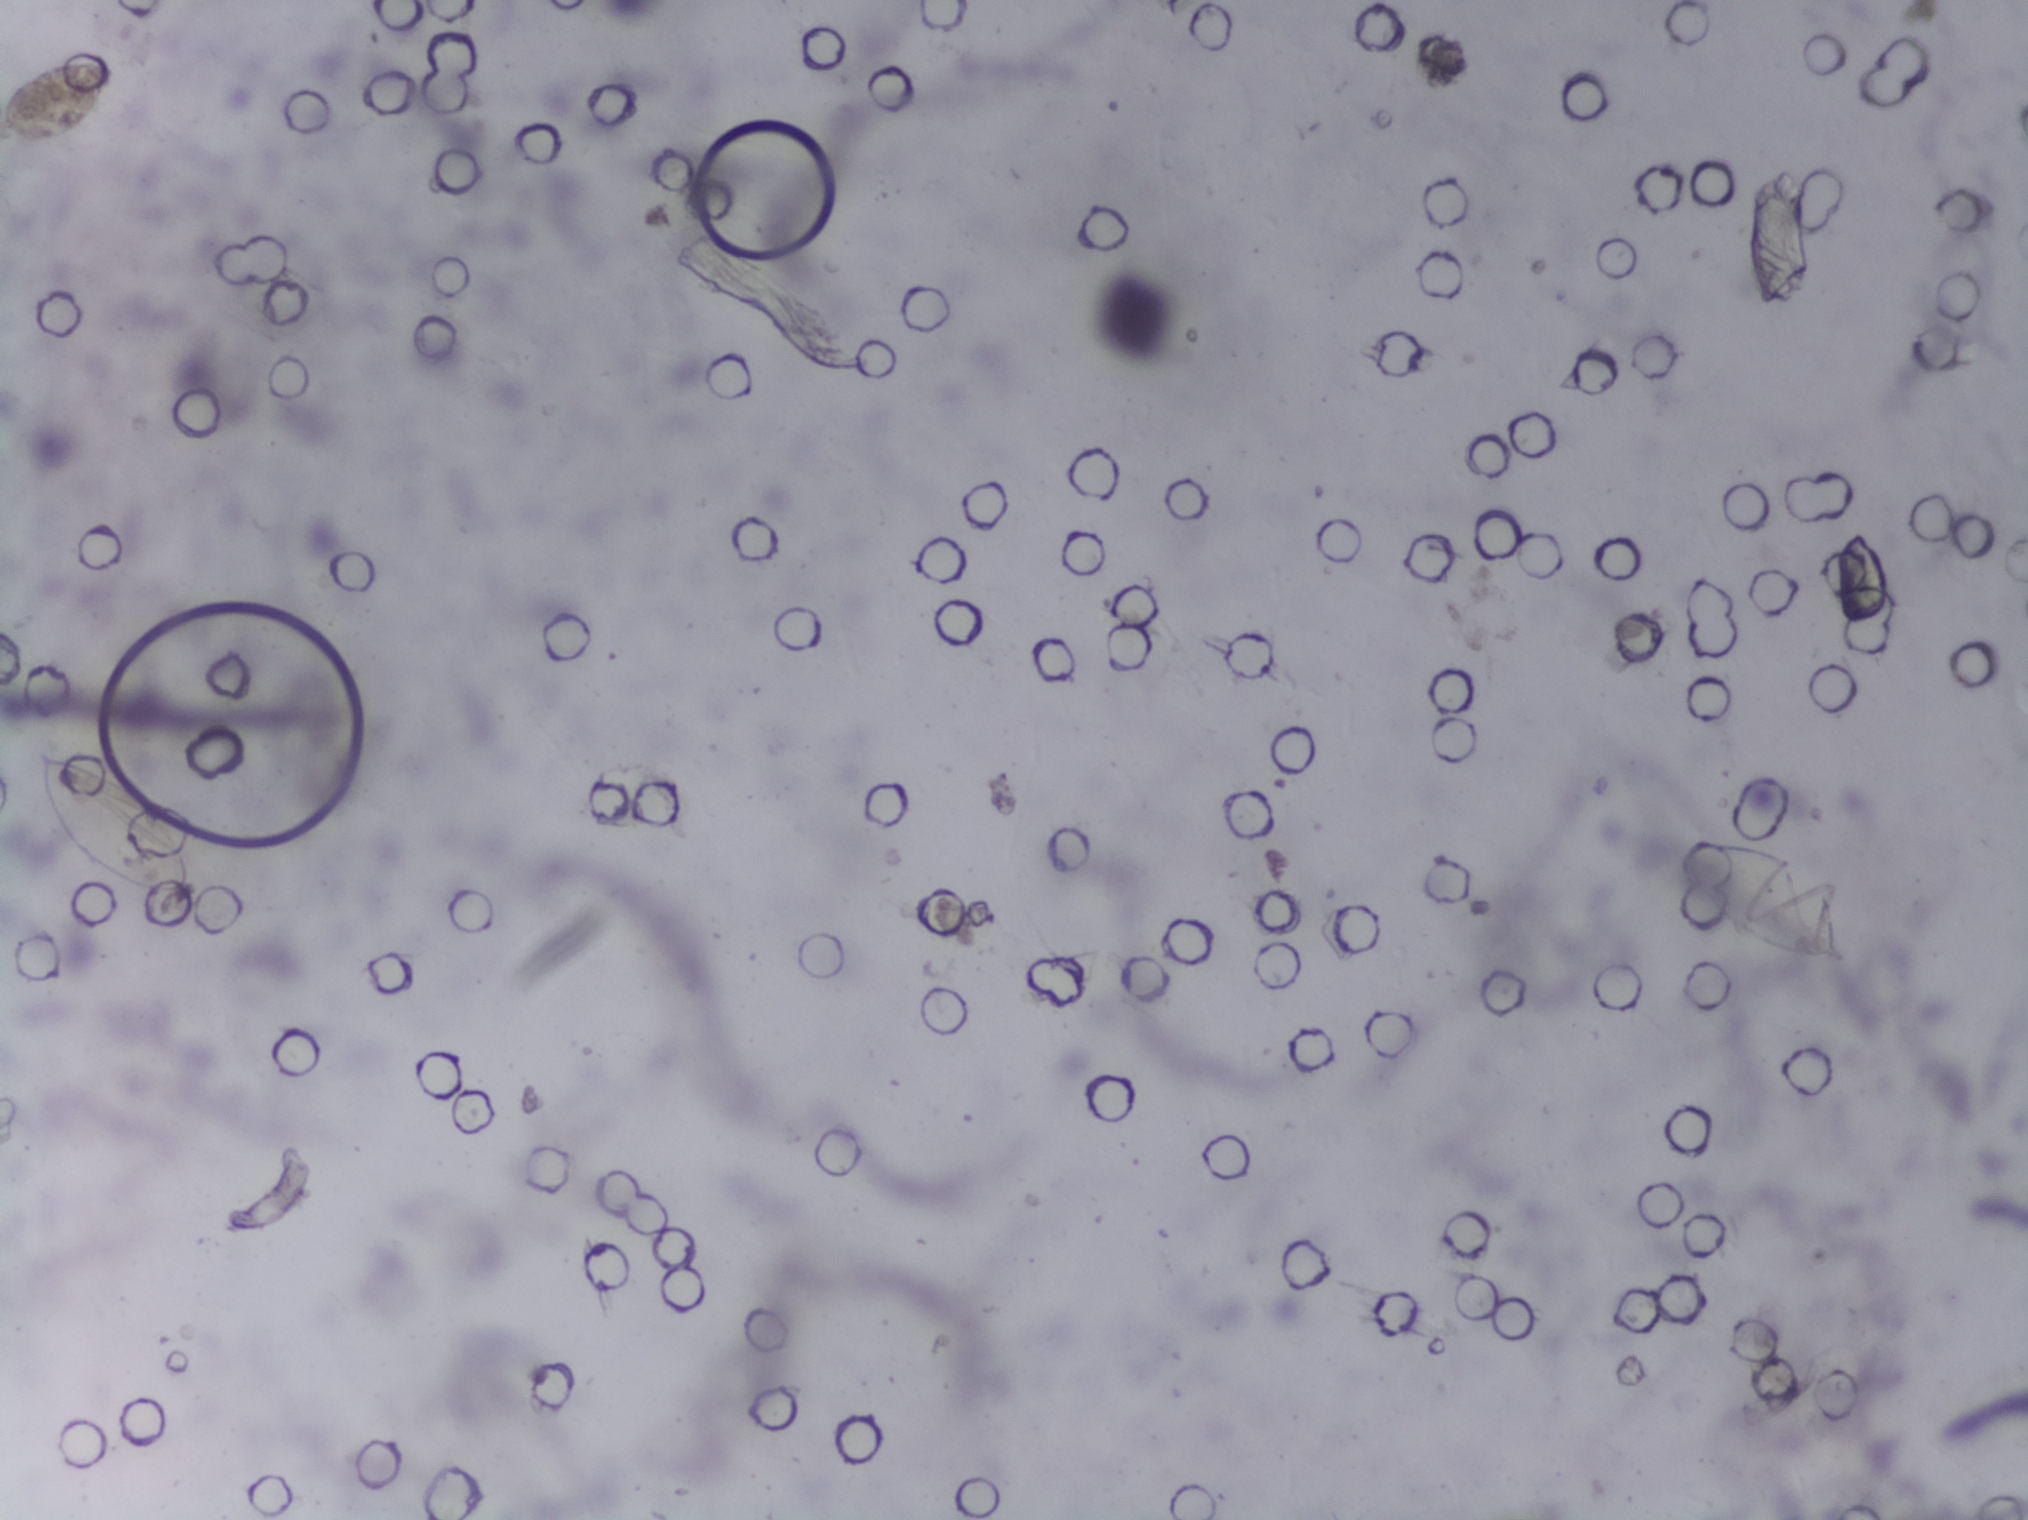
Photograph from an automated digital microscope: urine filter membrane, 4× objective. Field of view: about 1.5 mm wide and 1.1 mm high.
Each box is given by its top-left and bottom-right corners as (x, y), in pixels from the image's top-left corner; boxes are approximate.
Schistosoma eggs, outlined areas: top-left (0, 59), bottom-right (112, 140) (reaching the left edge of the frame); top-left (29, 747), bottom-right (191, 899); top-left (1674, 841), bottom-right (1846, 965). Eggs that touch can end up inside the same outlined area.